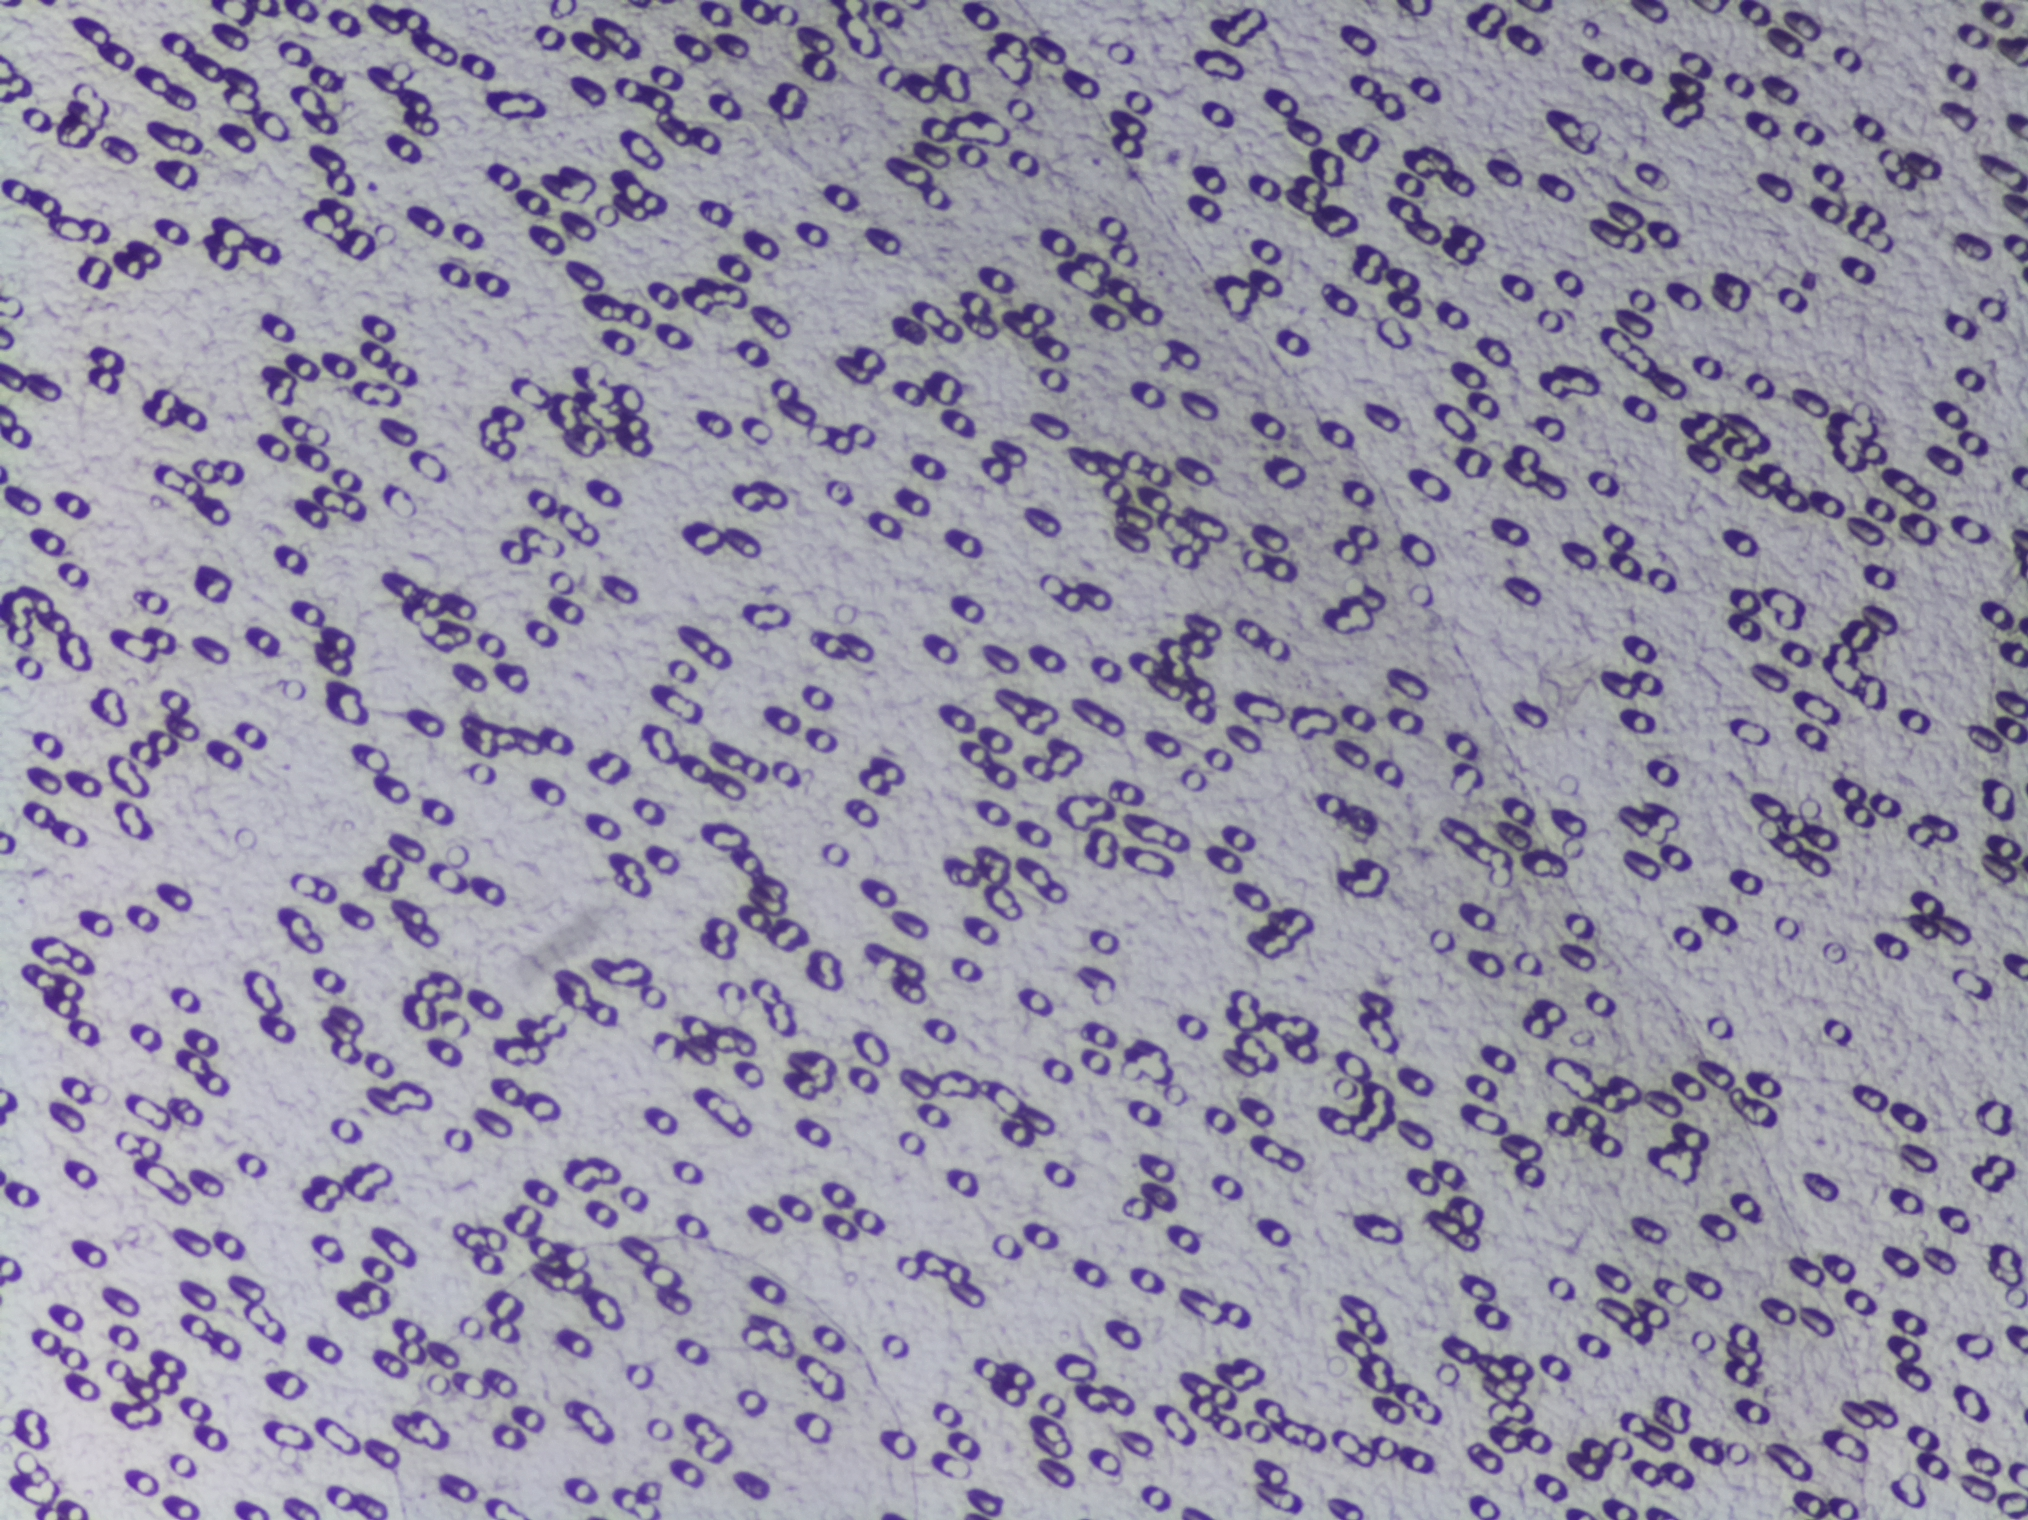
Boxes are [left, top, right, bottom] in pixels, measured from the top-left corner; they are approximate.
The expert annotation marks no Schistosoma egg in this field of view.
Microscope photograph (4× objective) of a membrane that a urine sample was filtered through. Field of view: about 1.5 mm wide and 1.1 mm high.